One field of view of a urine filter membrane, 4× objective, 2028 × 1520 pixels.
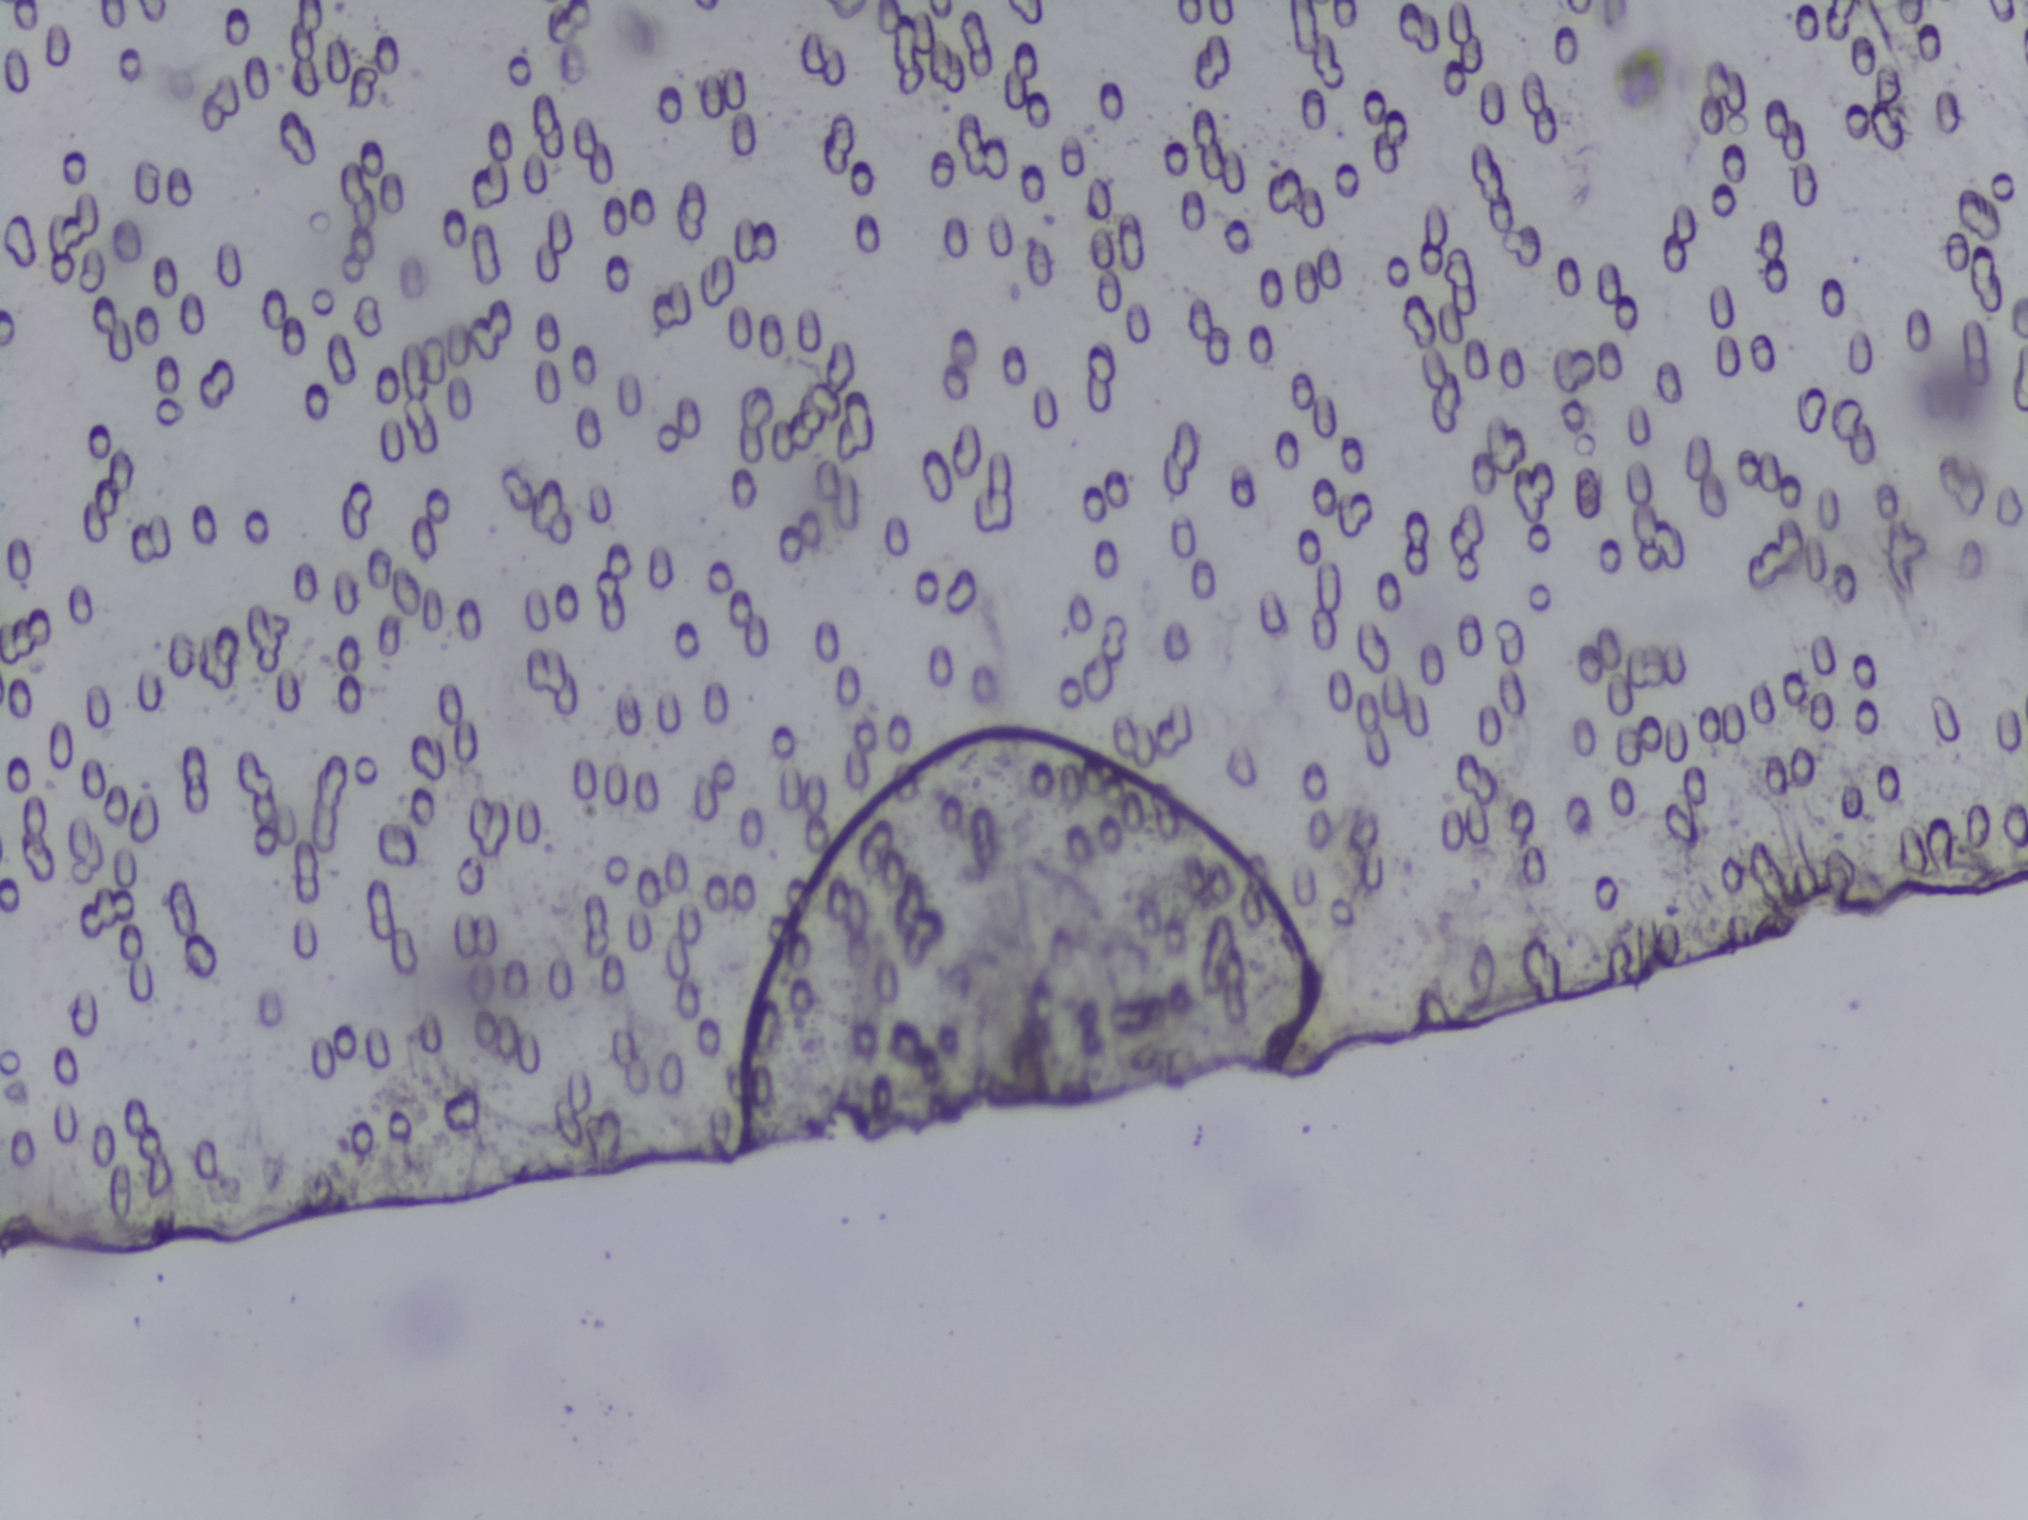
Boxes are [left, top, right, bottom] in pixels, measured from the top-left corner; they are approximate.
The expert annotation outlines no Schistosoma egg in this image.